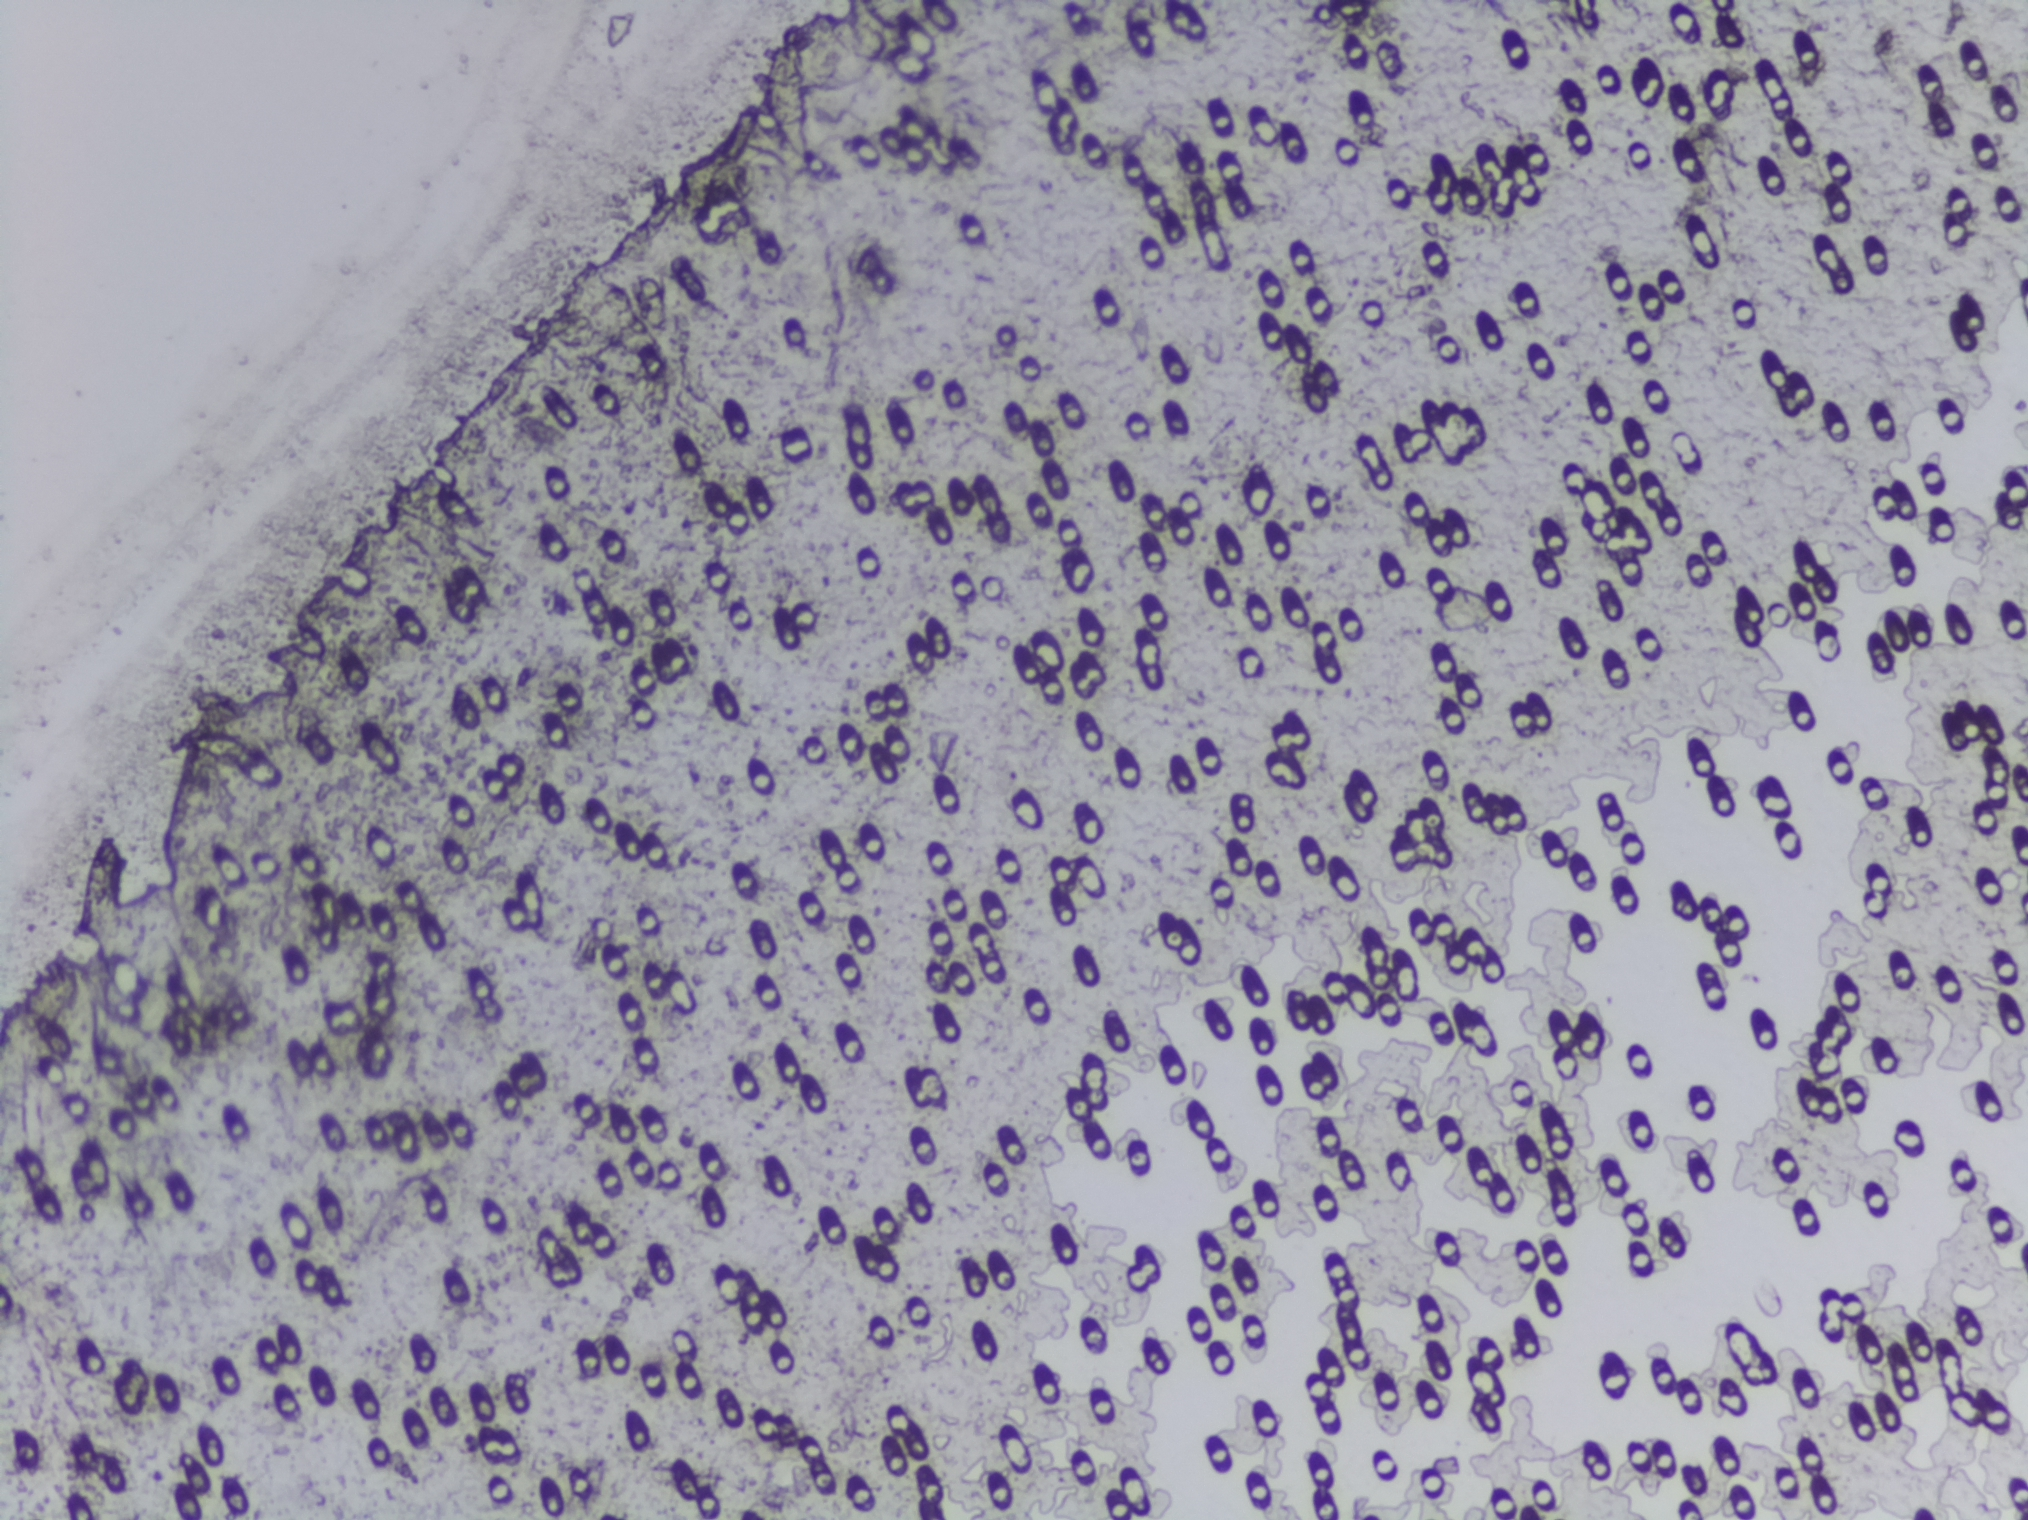
Microscope photograph (4× objective) of a membrane that a urine sample was filtered through.
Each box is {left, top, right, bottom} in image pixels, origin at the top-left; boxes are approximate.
No Schistosoma egg is outlined in this image's expert annotation.